Photograph from an automated digital microscope: urine filter membrane, 4× objective. The field of view is about 1.5 mm × 1.1 mm.
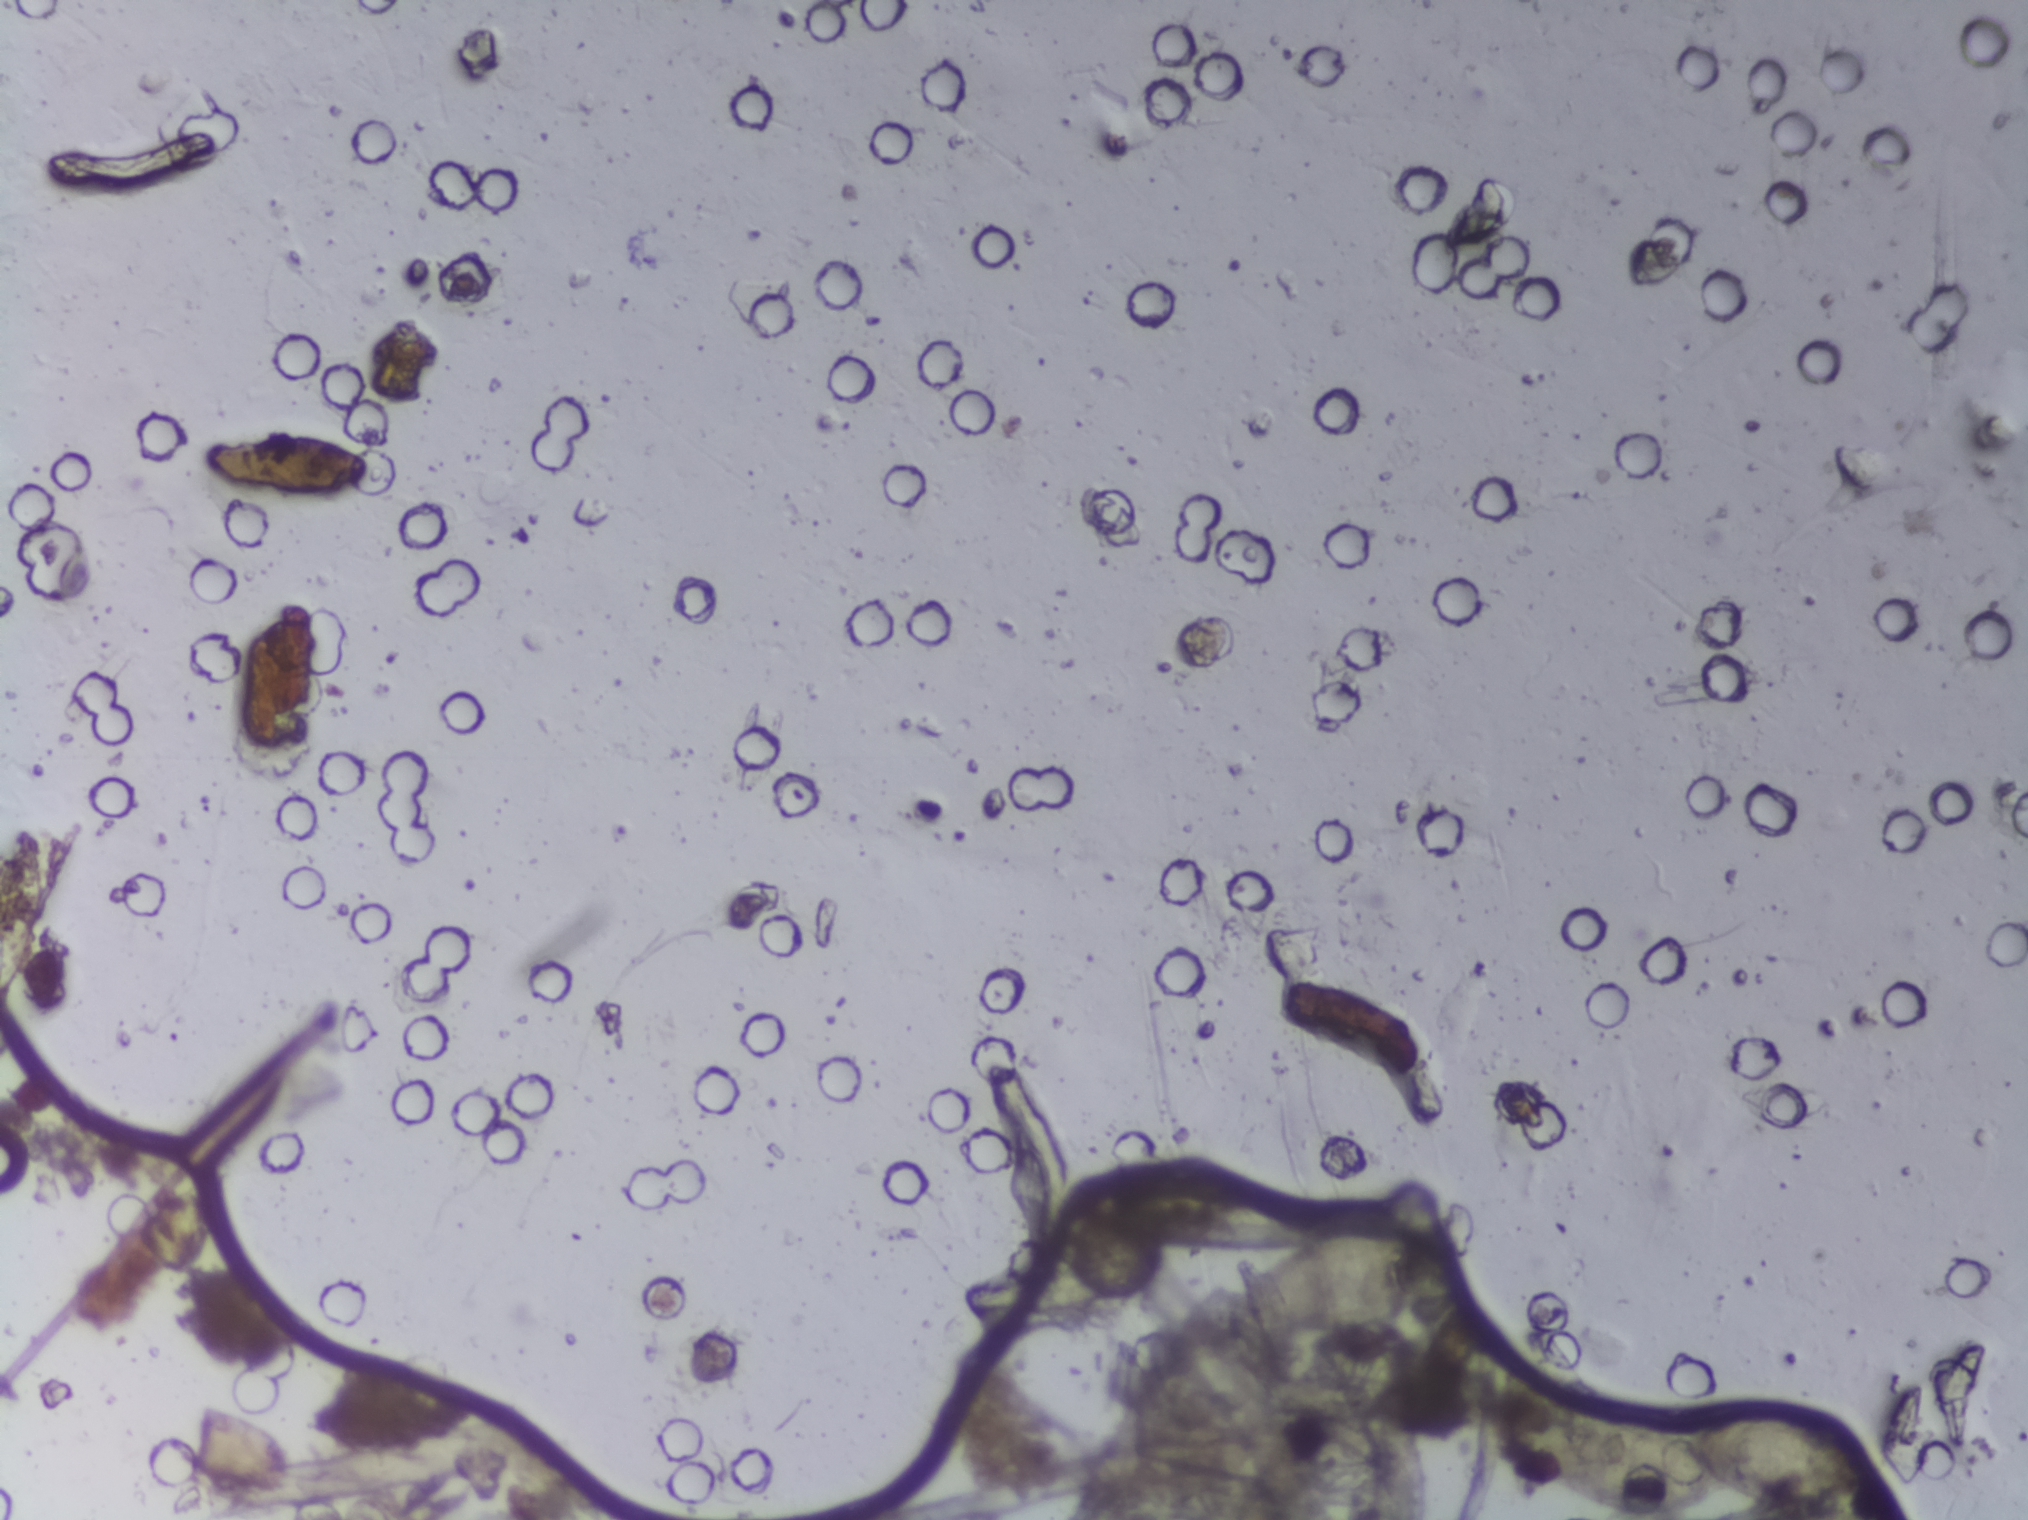
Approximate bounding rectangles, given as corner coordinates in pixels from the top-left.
Three areas of this image are outlined as Schistosoma eggs, from left to right: (x1=205, y1=429, x2=370, y2=499); (x1=1227, y1=1222, x2=1468, y2=1341); (x1=1484, y1=1378, x2=1883, y2=1519) (reaching the bottom edge of the frame). An outlined area can hold more than one egg.